Photograph from an automated digital microscope: urine filter membrane, 4× objective.
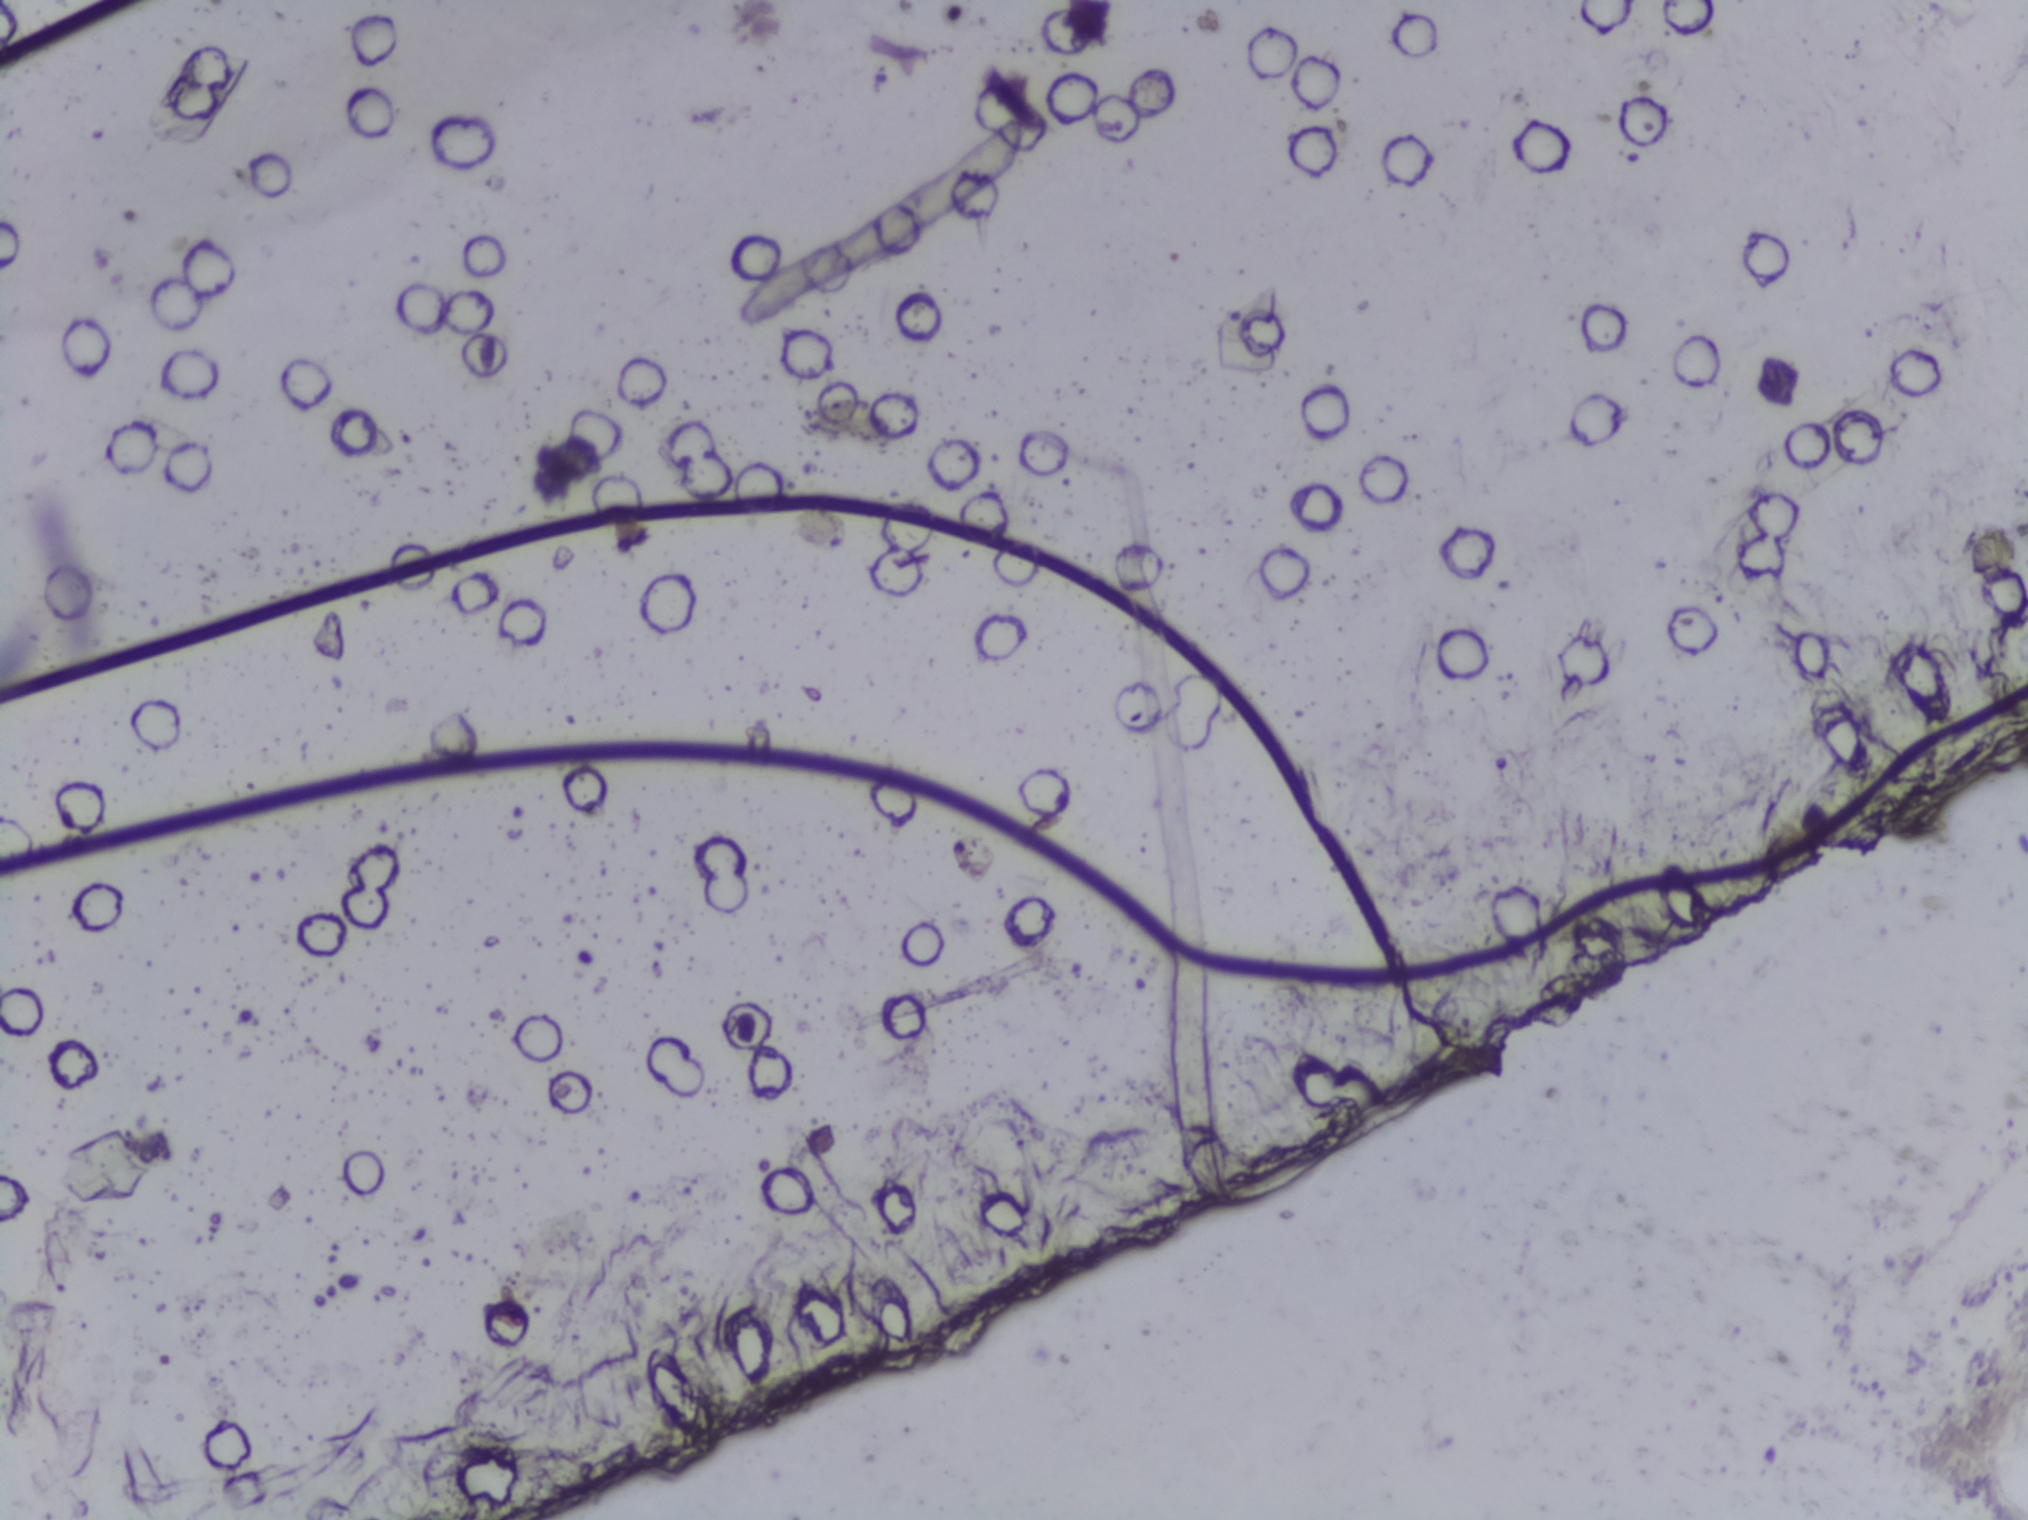
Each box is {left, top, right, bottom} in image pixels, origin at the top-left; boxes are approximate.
The expert annotation outlines no Schistosoma egg in this image.